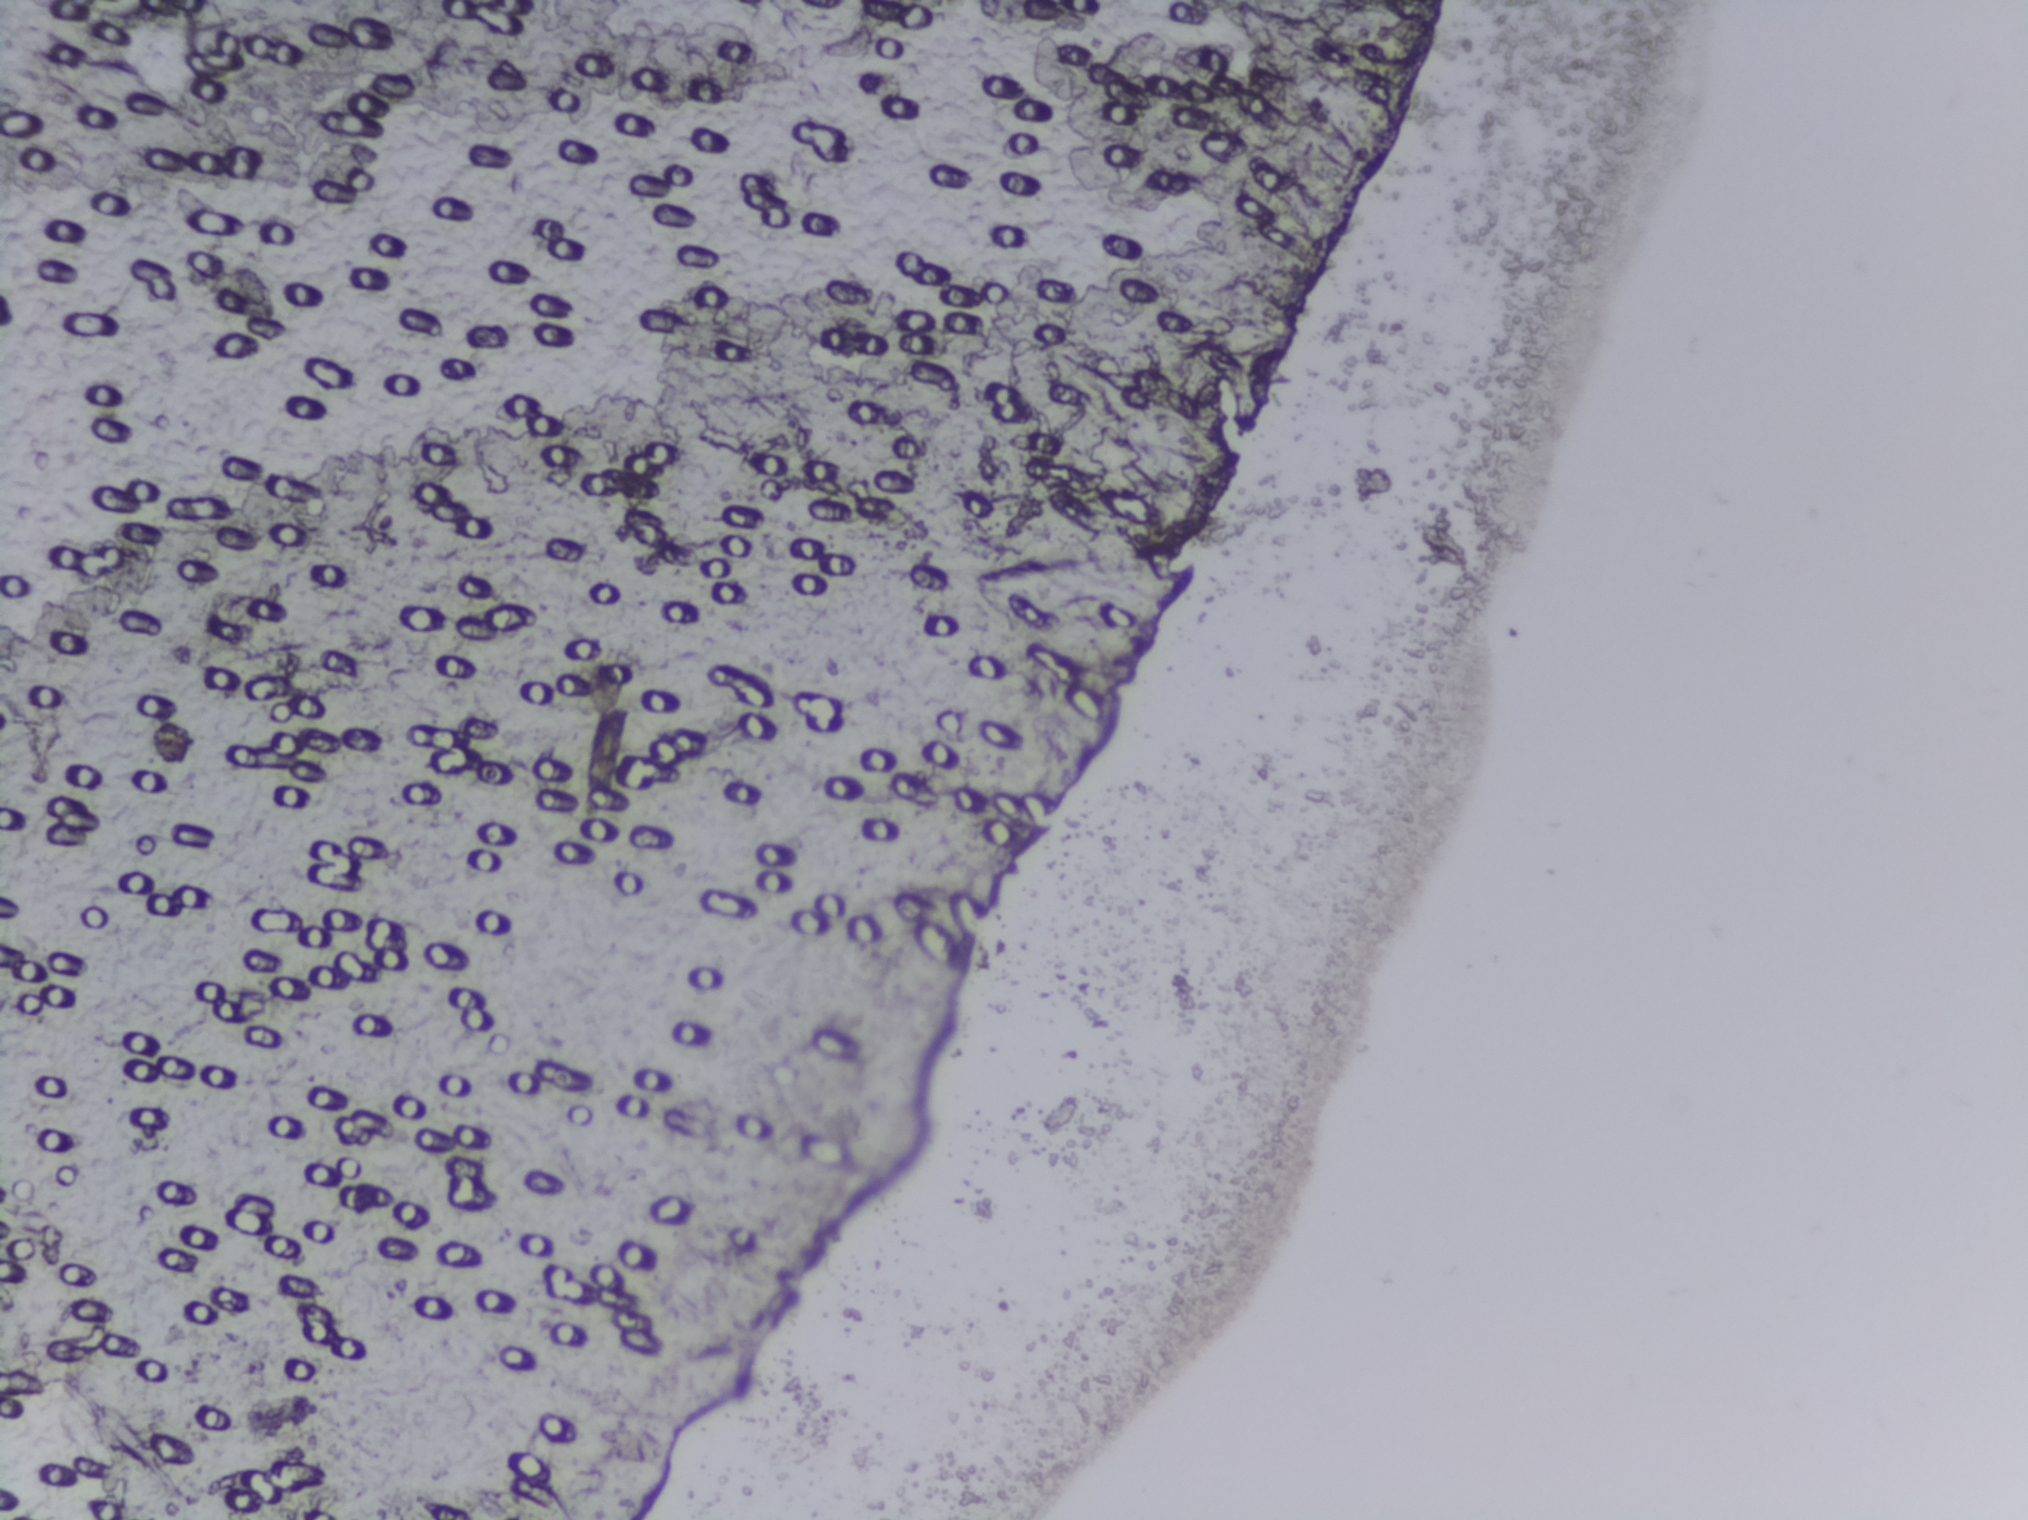
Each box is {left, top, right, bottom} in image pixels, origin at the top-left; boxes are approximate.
The expert annotation outlines no Schistosoma egg in this image.
Urine filter membrane photographed through a 4× microscope objective.